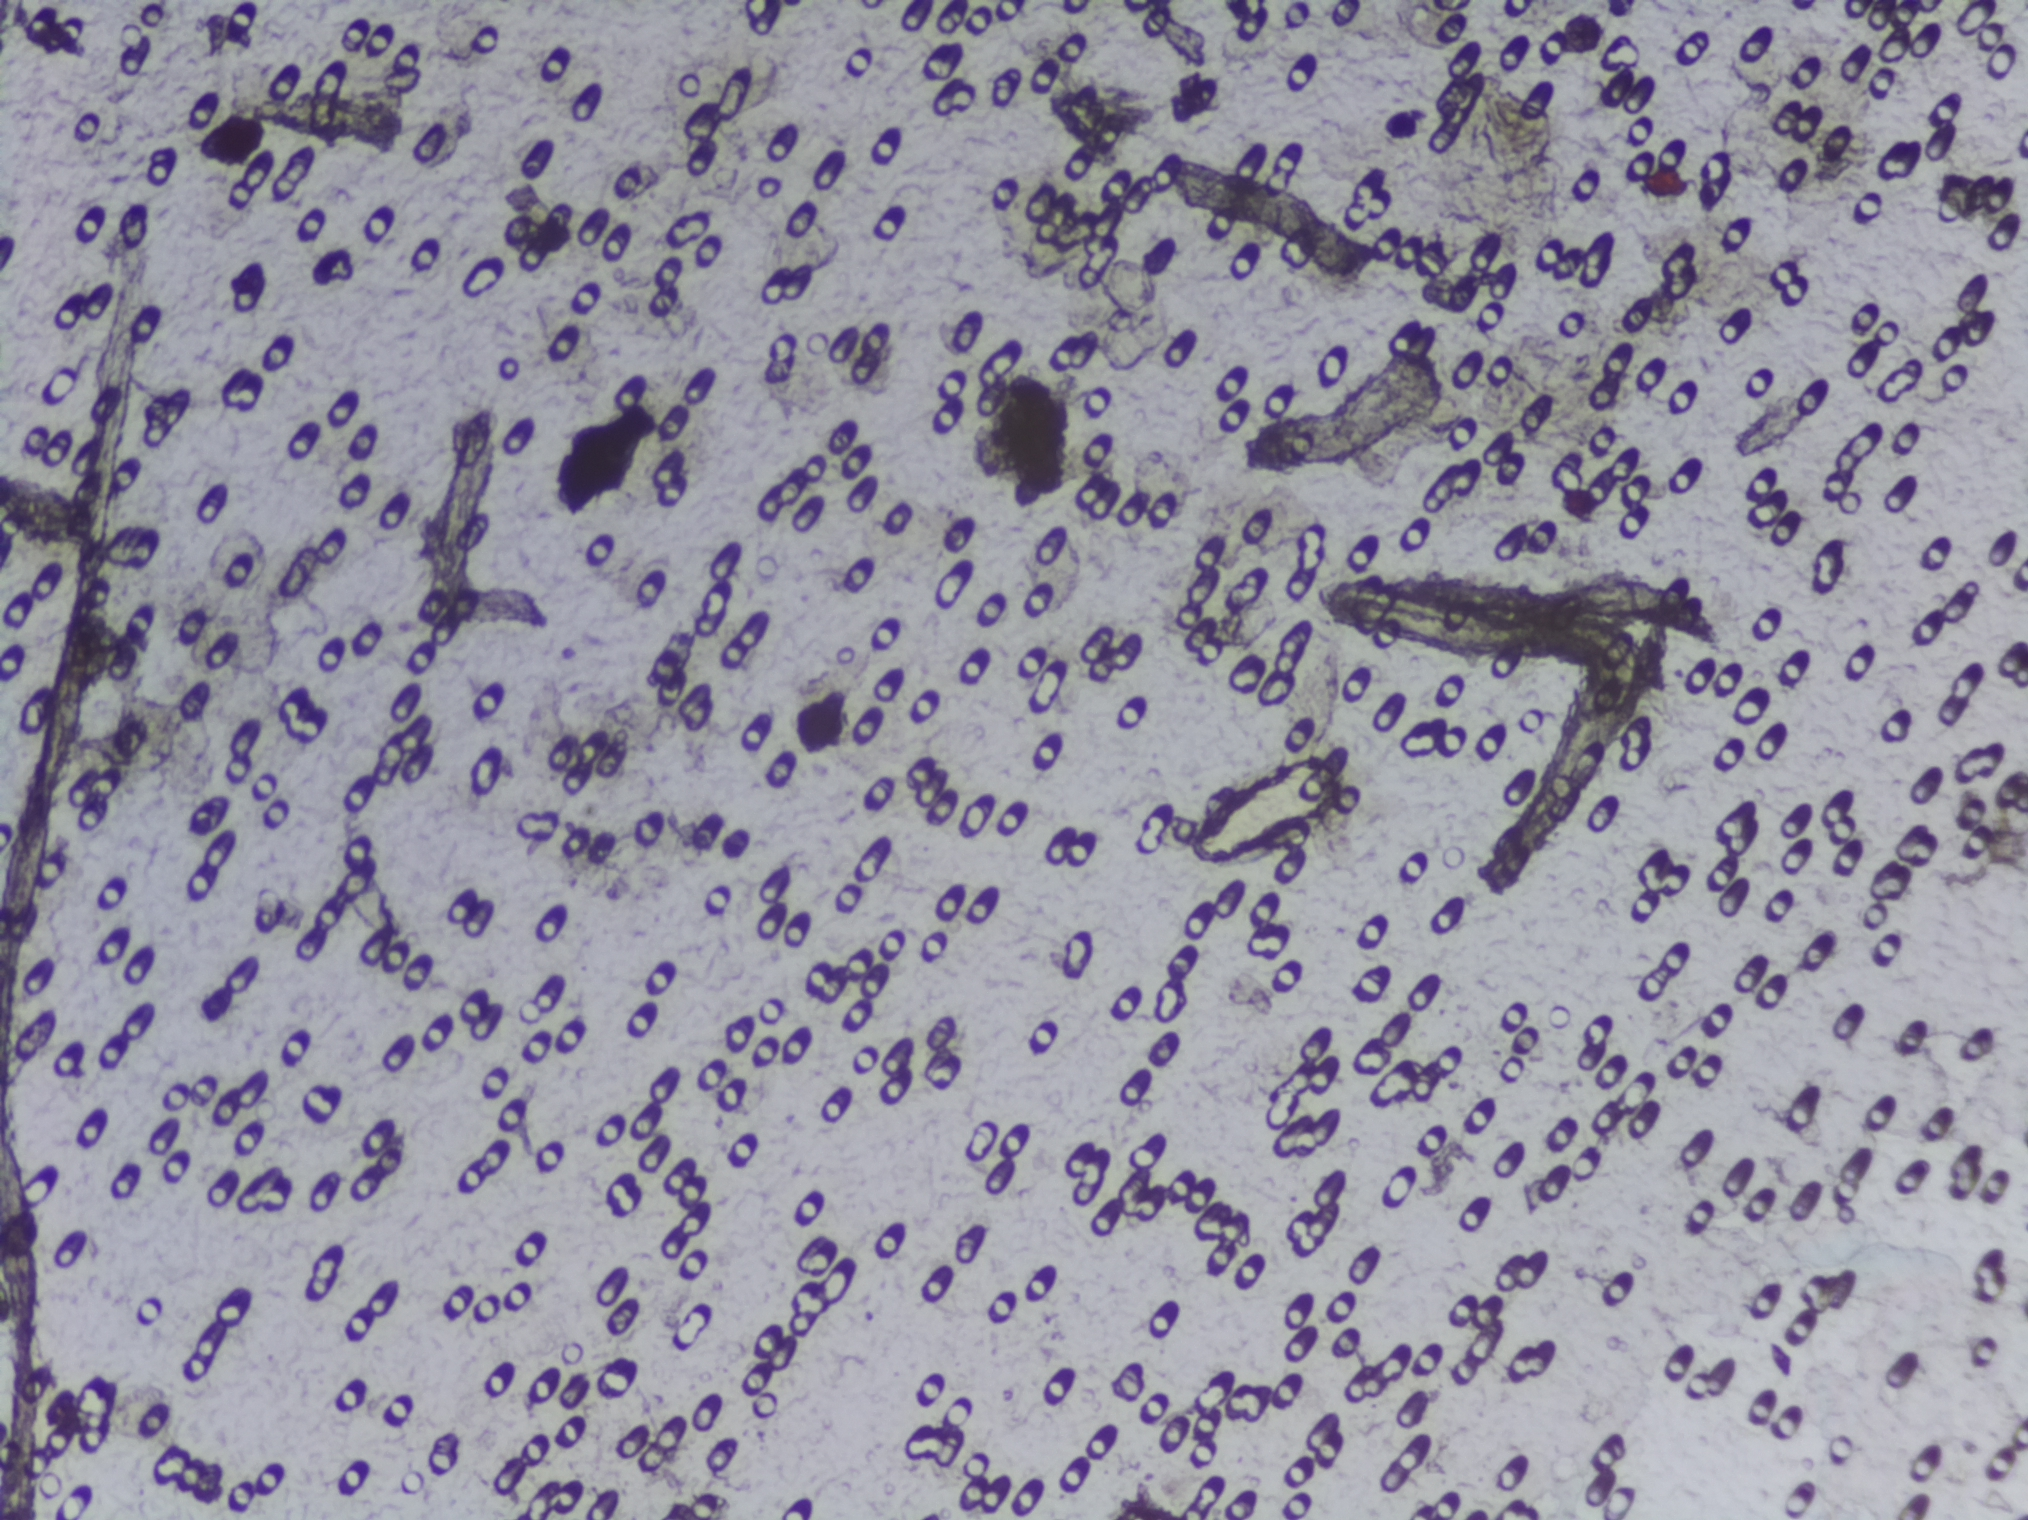
Photograph from an automated digital microscope: urine filter membrane, 4× objective.
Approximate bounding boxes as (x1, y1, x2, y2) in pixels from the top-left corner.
The expert annotation marks no Schistosoma egg in this field of view.